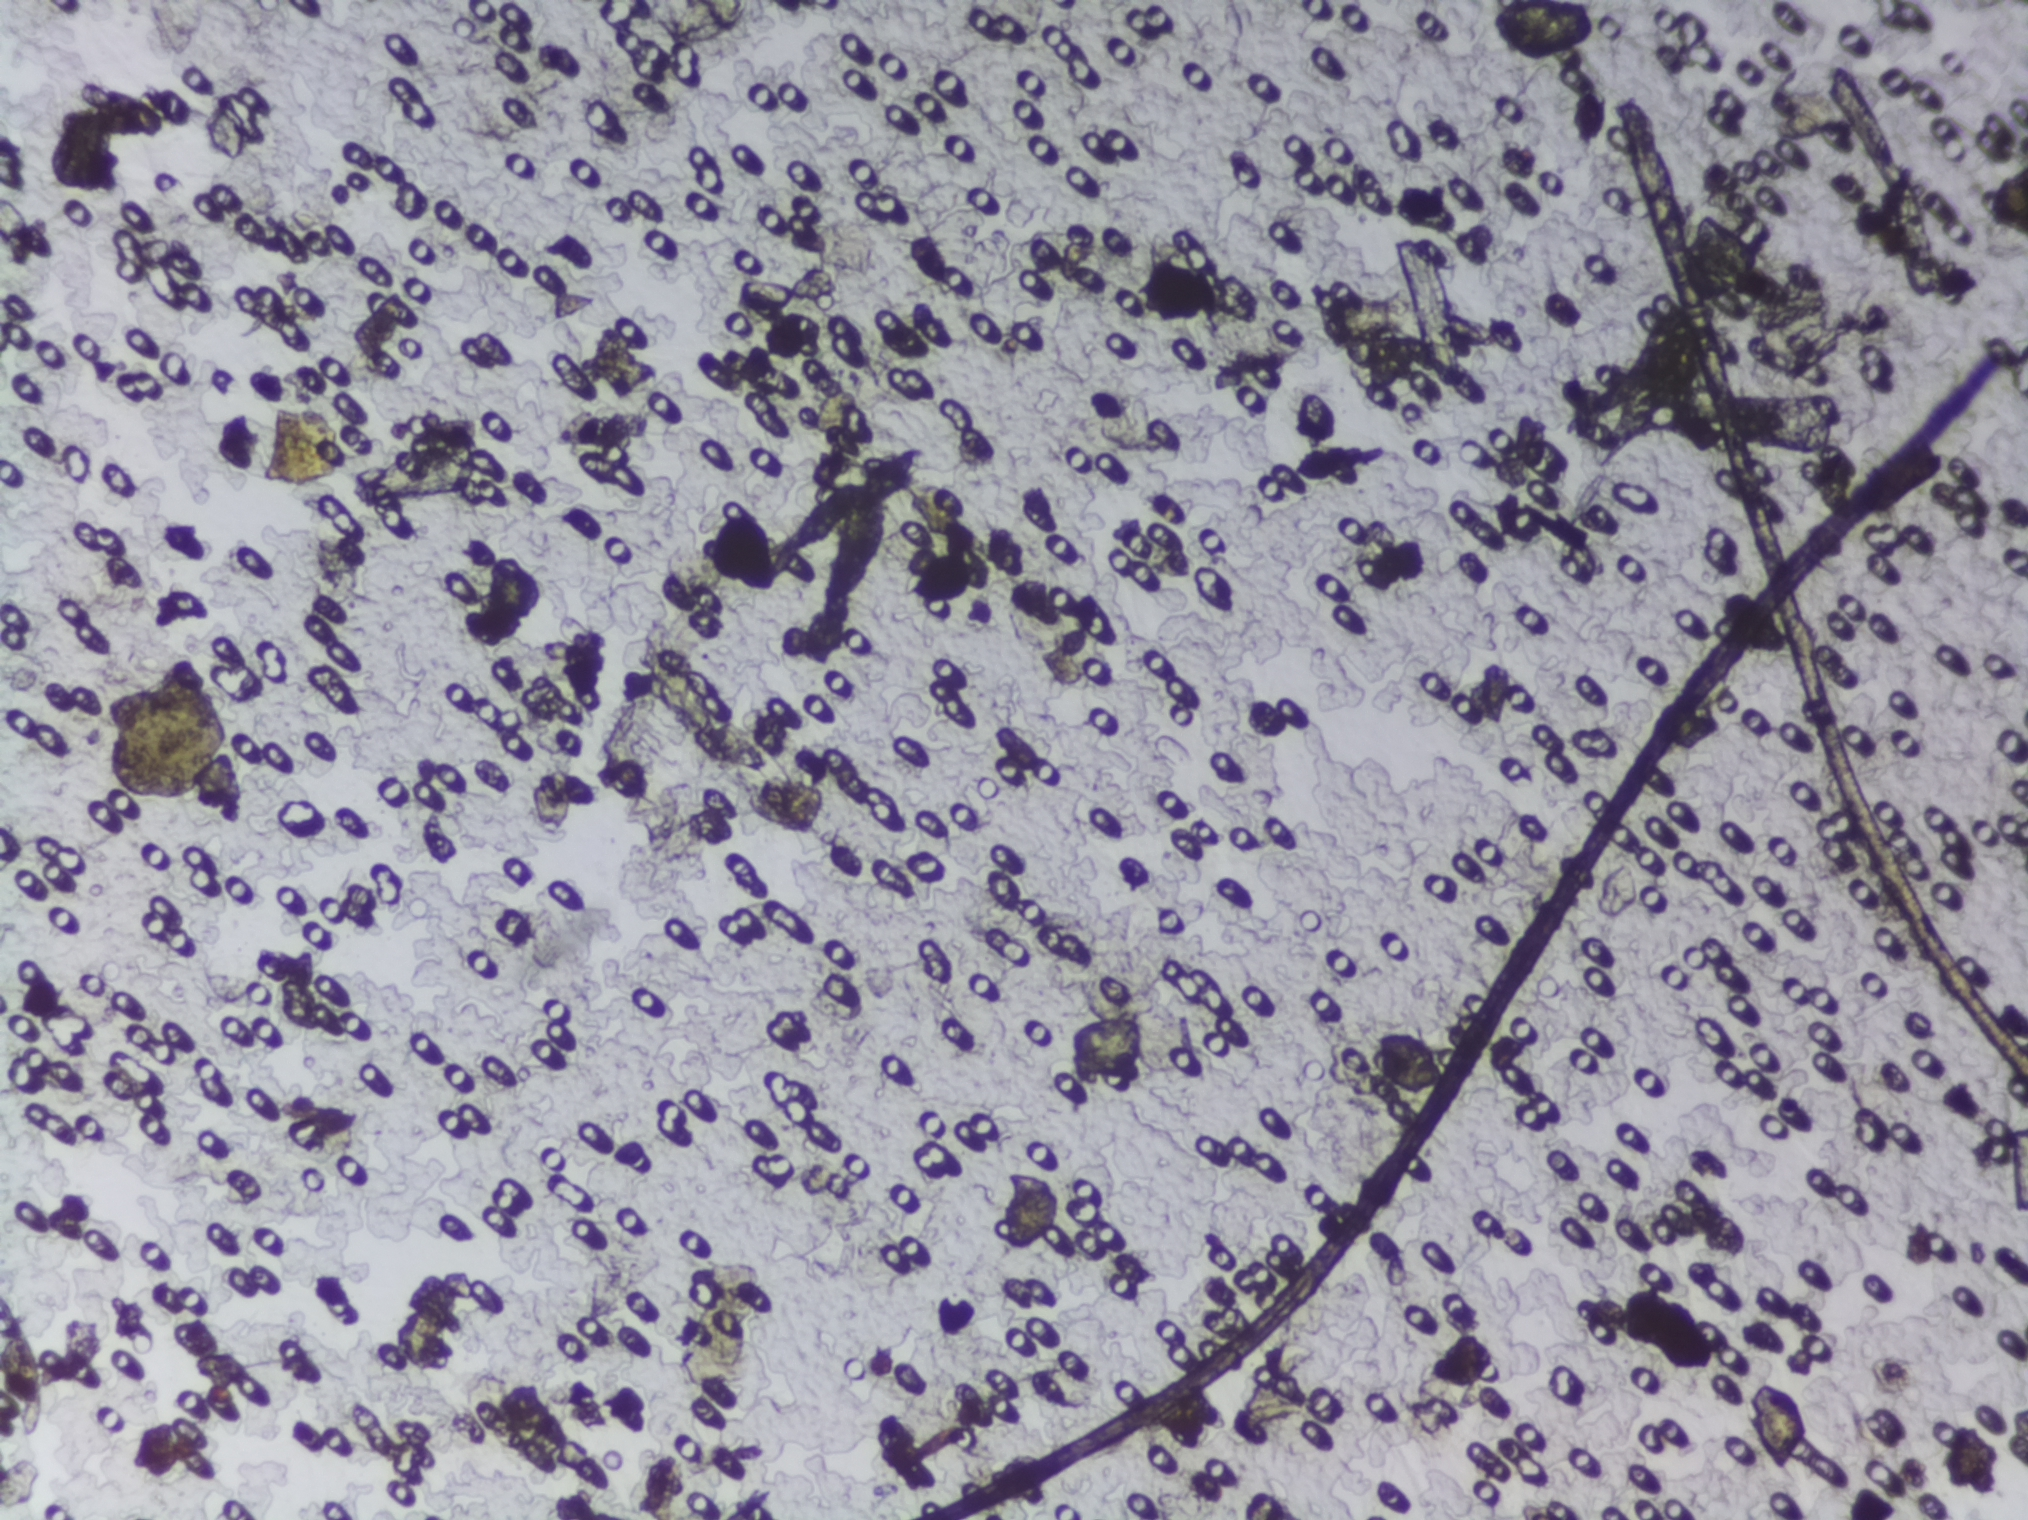
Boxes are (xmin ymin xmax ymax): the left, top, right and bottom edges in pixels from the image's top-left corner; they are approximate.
Findings: two areas outlined as Schistosoma eggs. Locations: (xmin=1492 ymin=0 xmax=1596 ymax=64) (reaching the top edge of the frame); (xmin=1748 ymin=1383 xmax=1808 ymax=1472). Marked pixels, not the boxes around them: about 0.3% of the image. Eggs that touch can end up inside the same outlined area.
Microscope photograph (4× objective) of a membrane that a urine sample was filtered through.